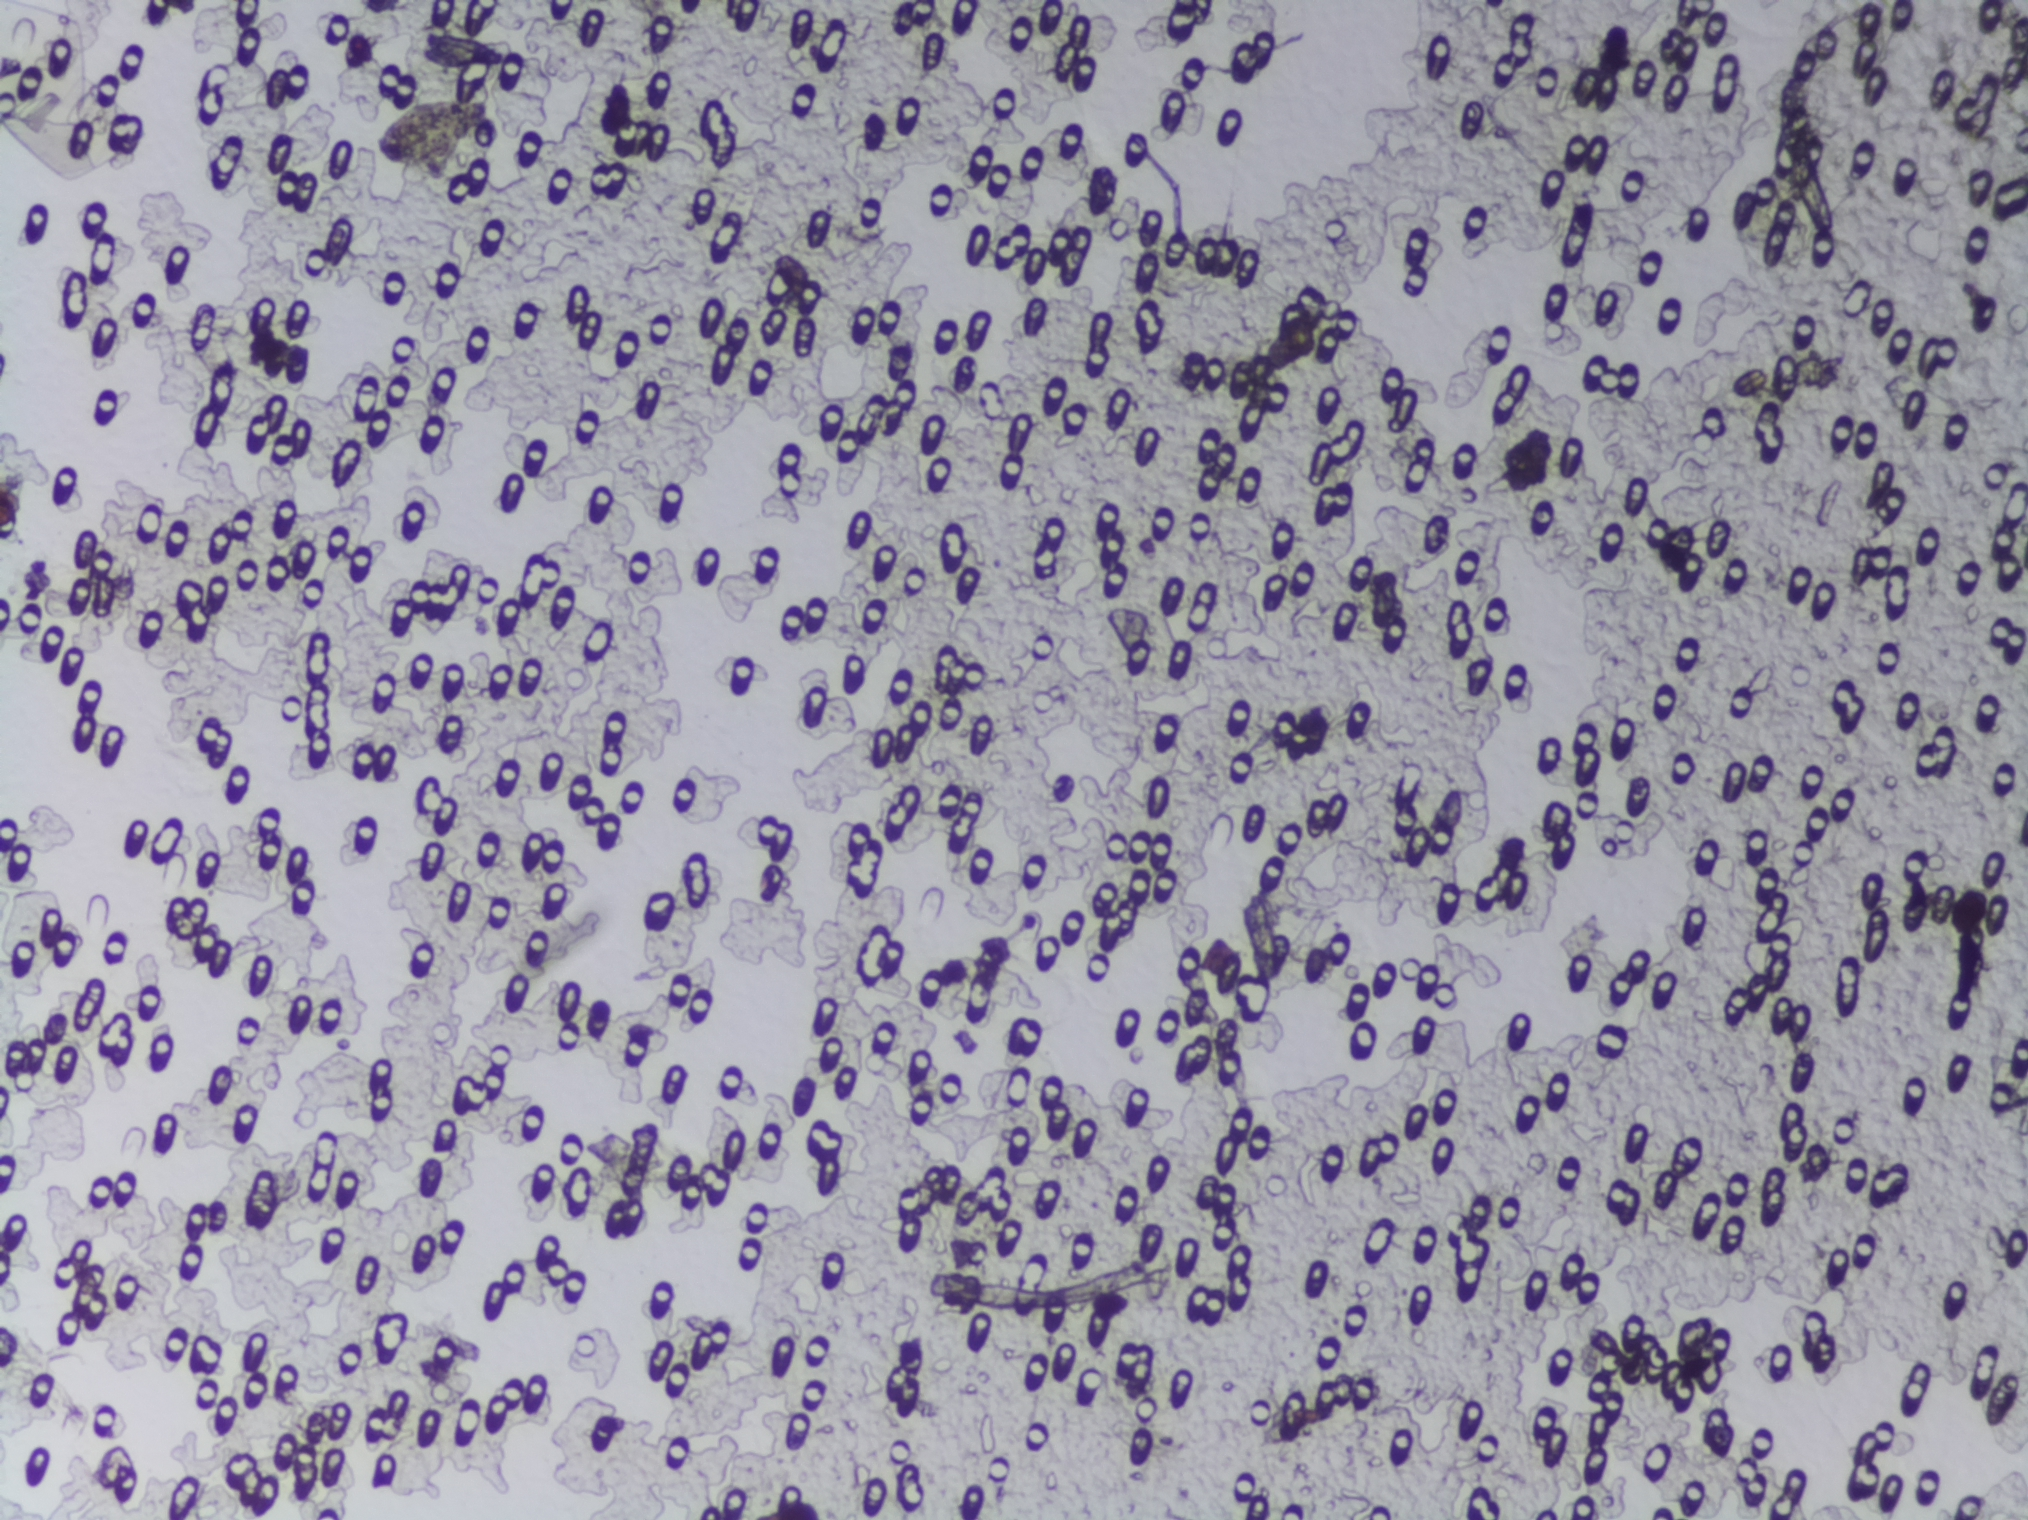
Photomicrograph of a urine filtration membrane, 4× objective.
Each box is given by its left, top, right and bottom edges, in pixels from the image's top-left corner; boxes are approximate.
The expert annotation marks no Schistosoma egg in this field of view.